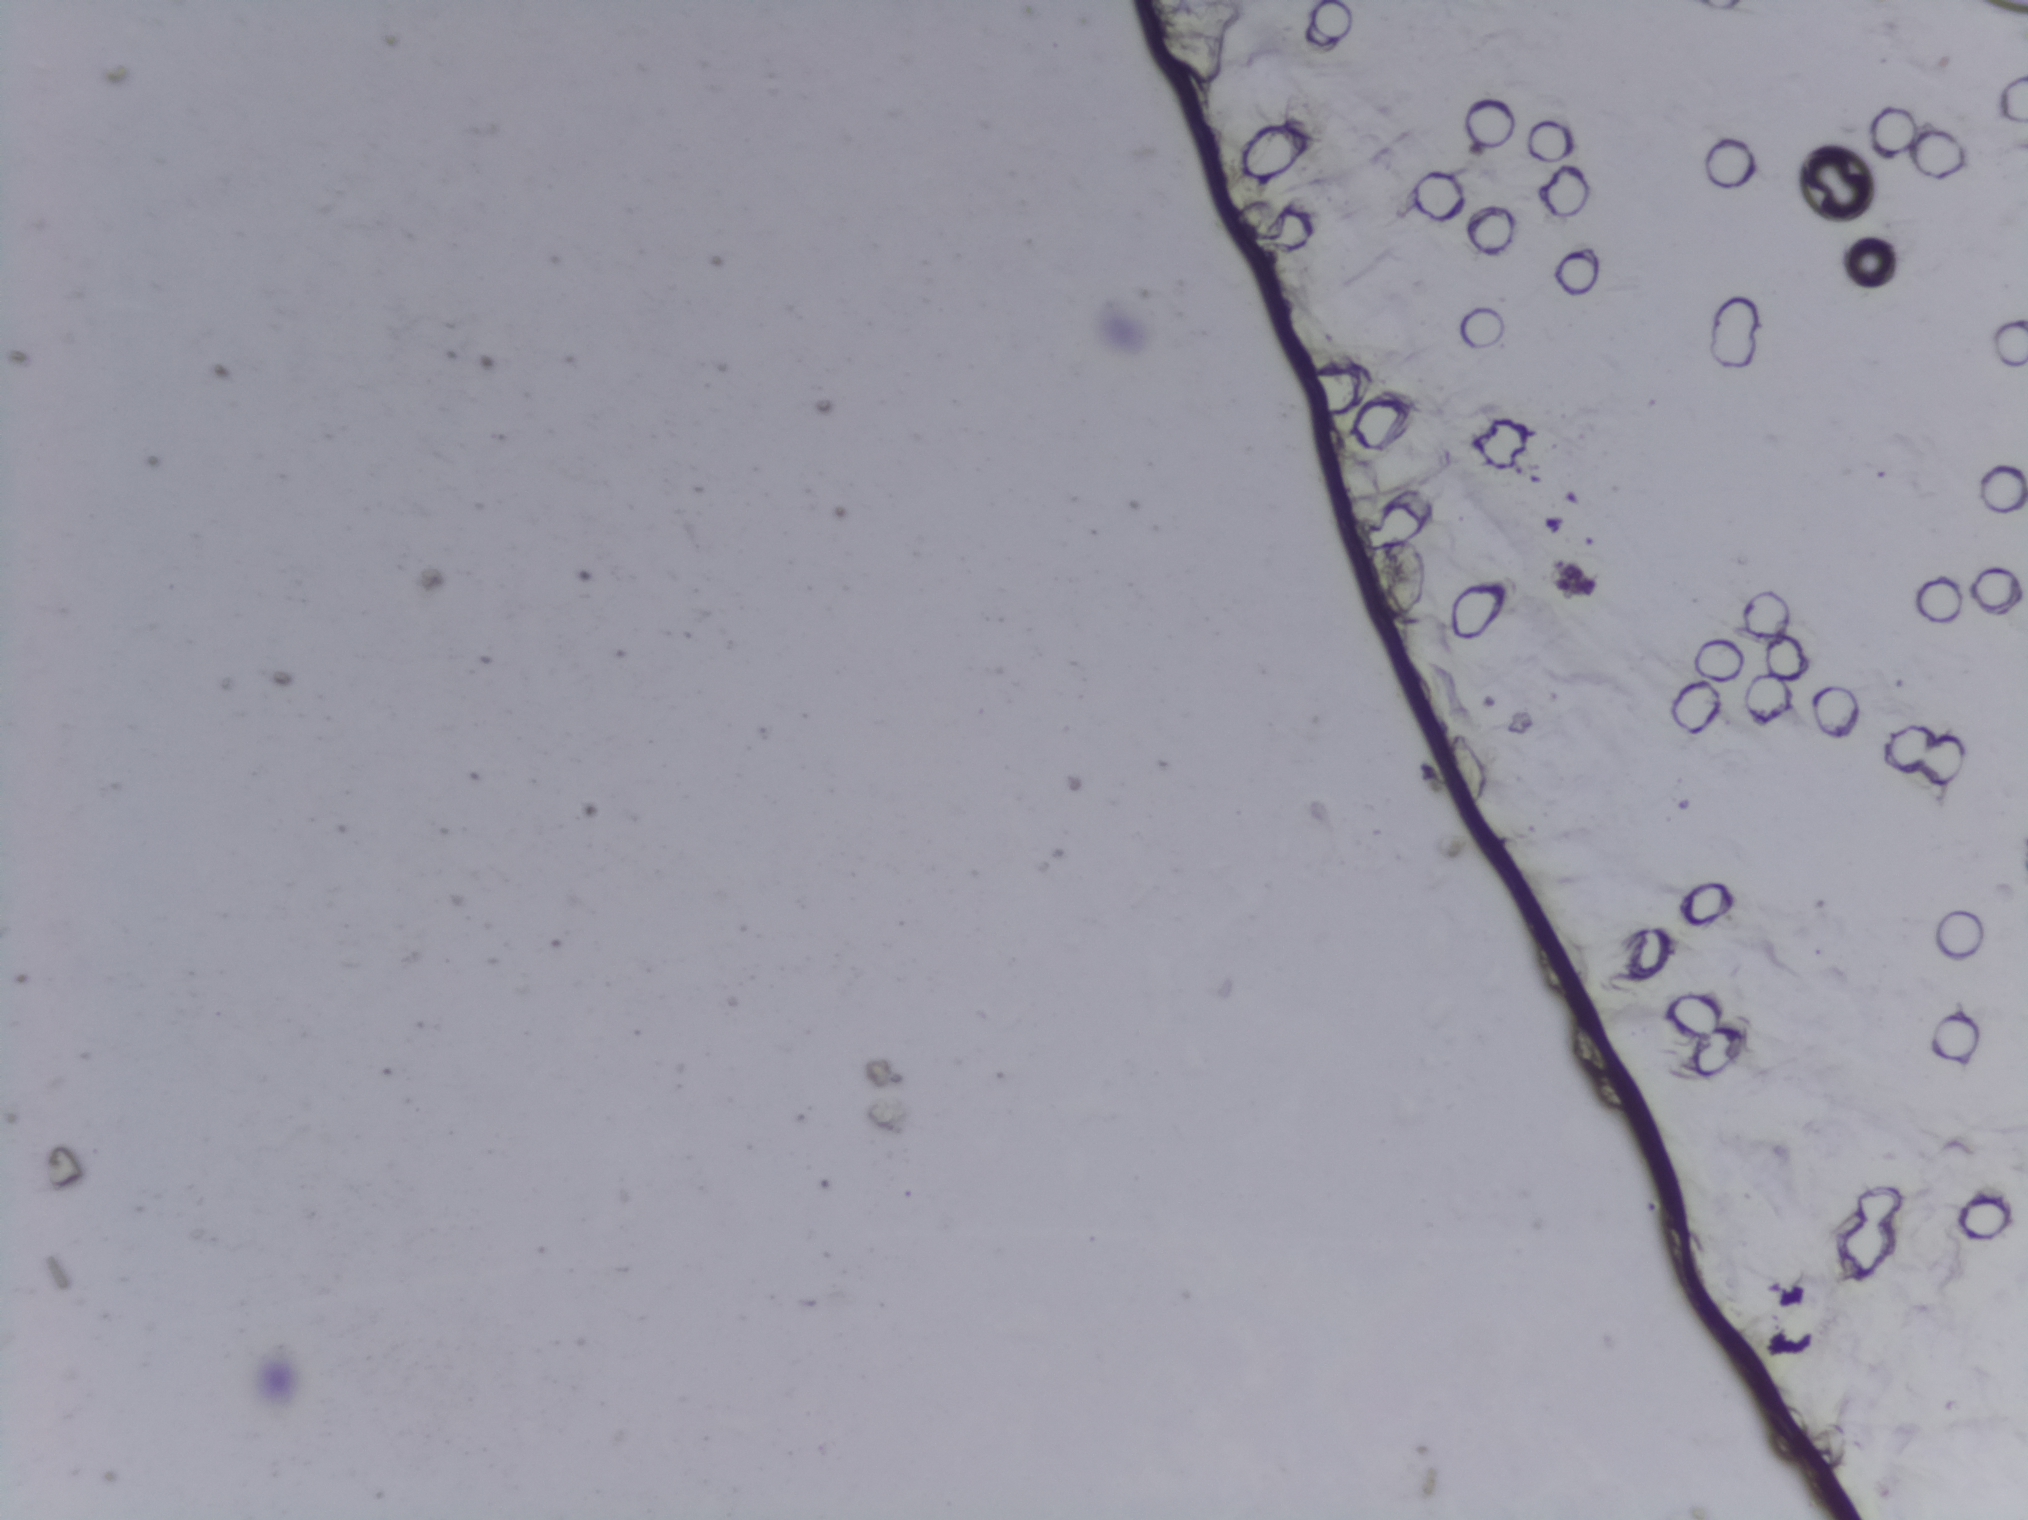
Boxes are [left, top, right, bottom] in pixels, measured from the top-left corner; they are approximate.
No area of this image was outlined as a Schistosoma egg.
One field of view of a urine filter membrane, 4× objective, 2028 × 1520 pixels.